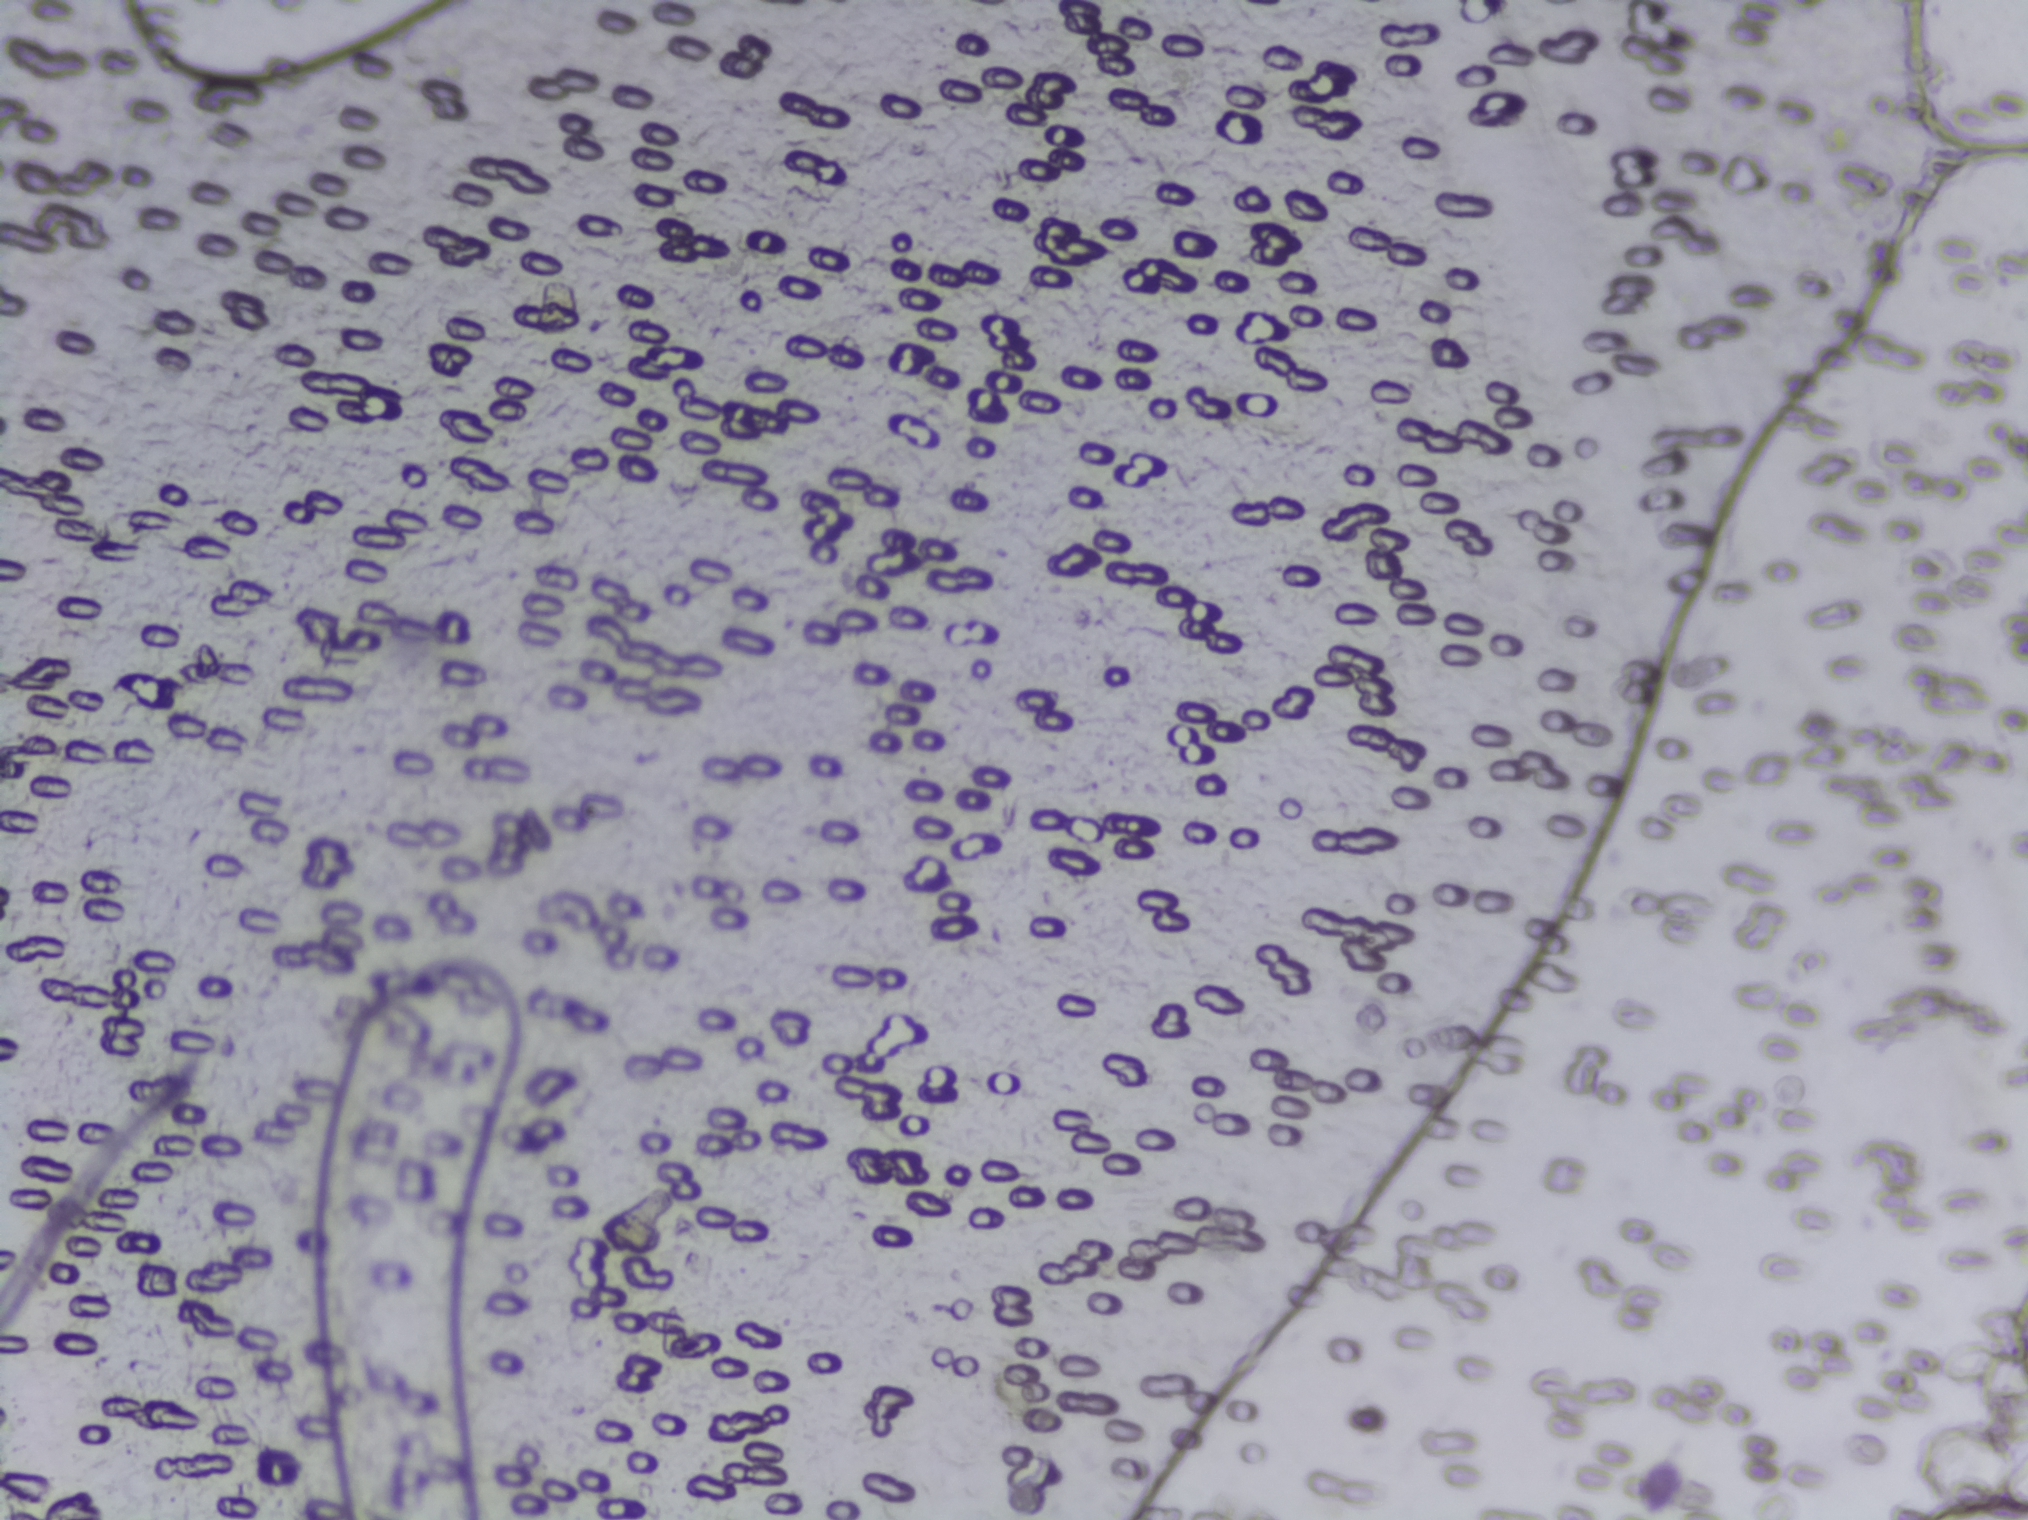
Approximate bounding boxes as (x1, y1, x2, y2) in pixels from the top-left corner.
The expert annotation marks no Schistosoma egg in this field of view.
One field of view of a urine filter membrane, 4× objective, 2028 × 1520 pixels. The field of view is about 1.5 mm × 1.1 mm.